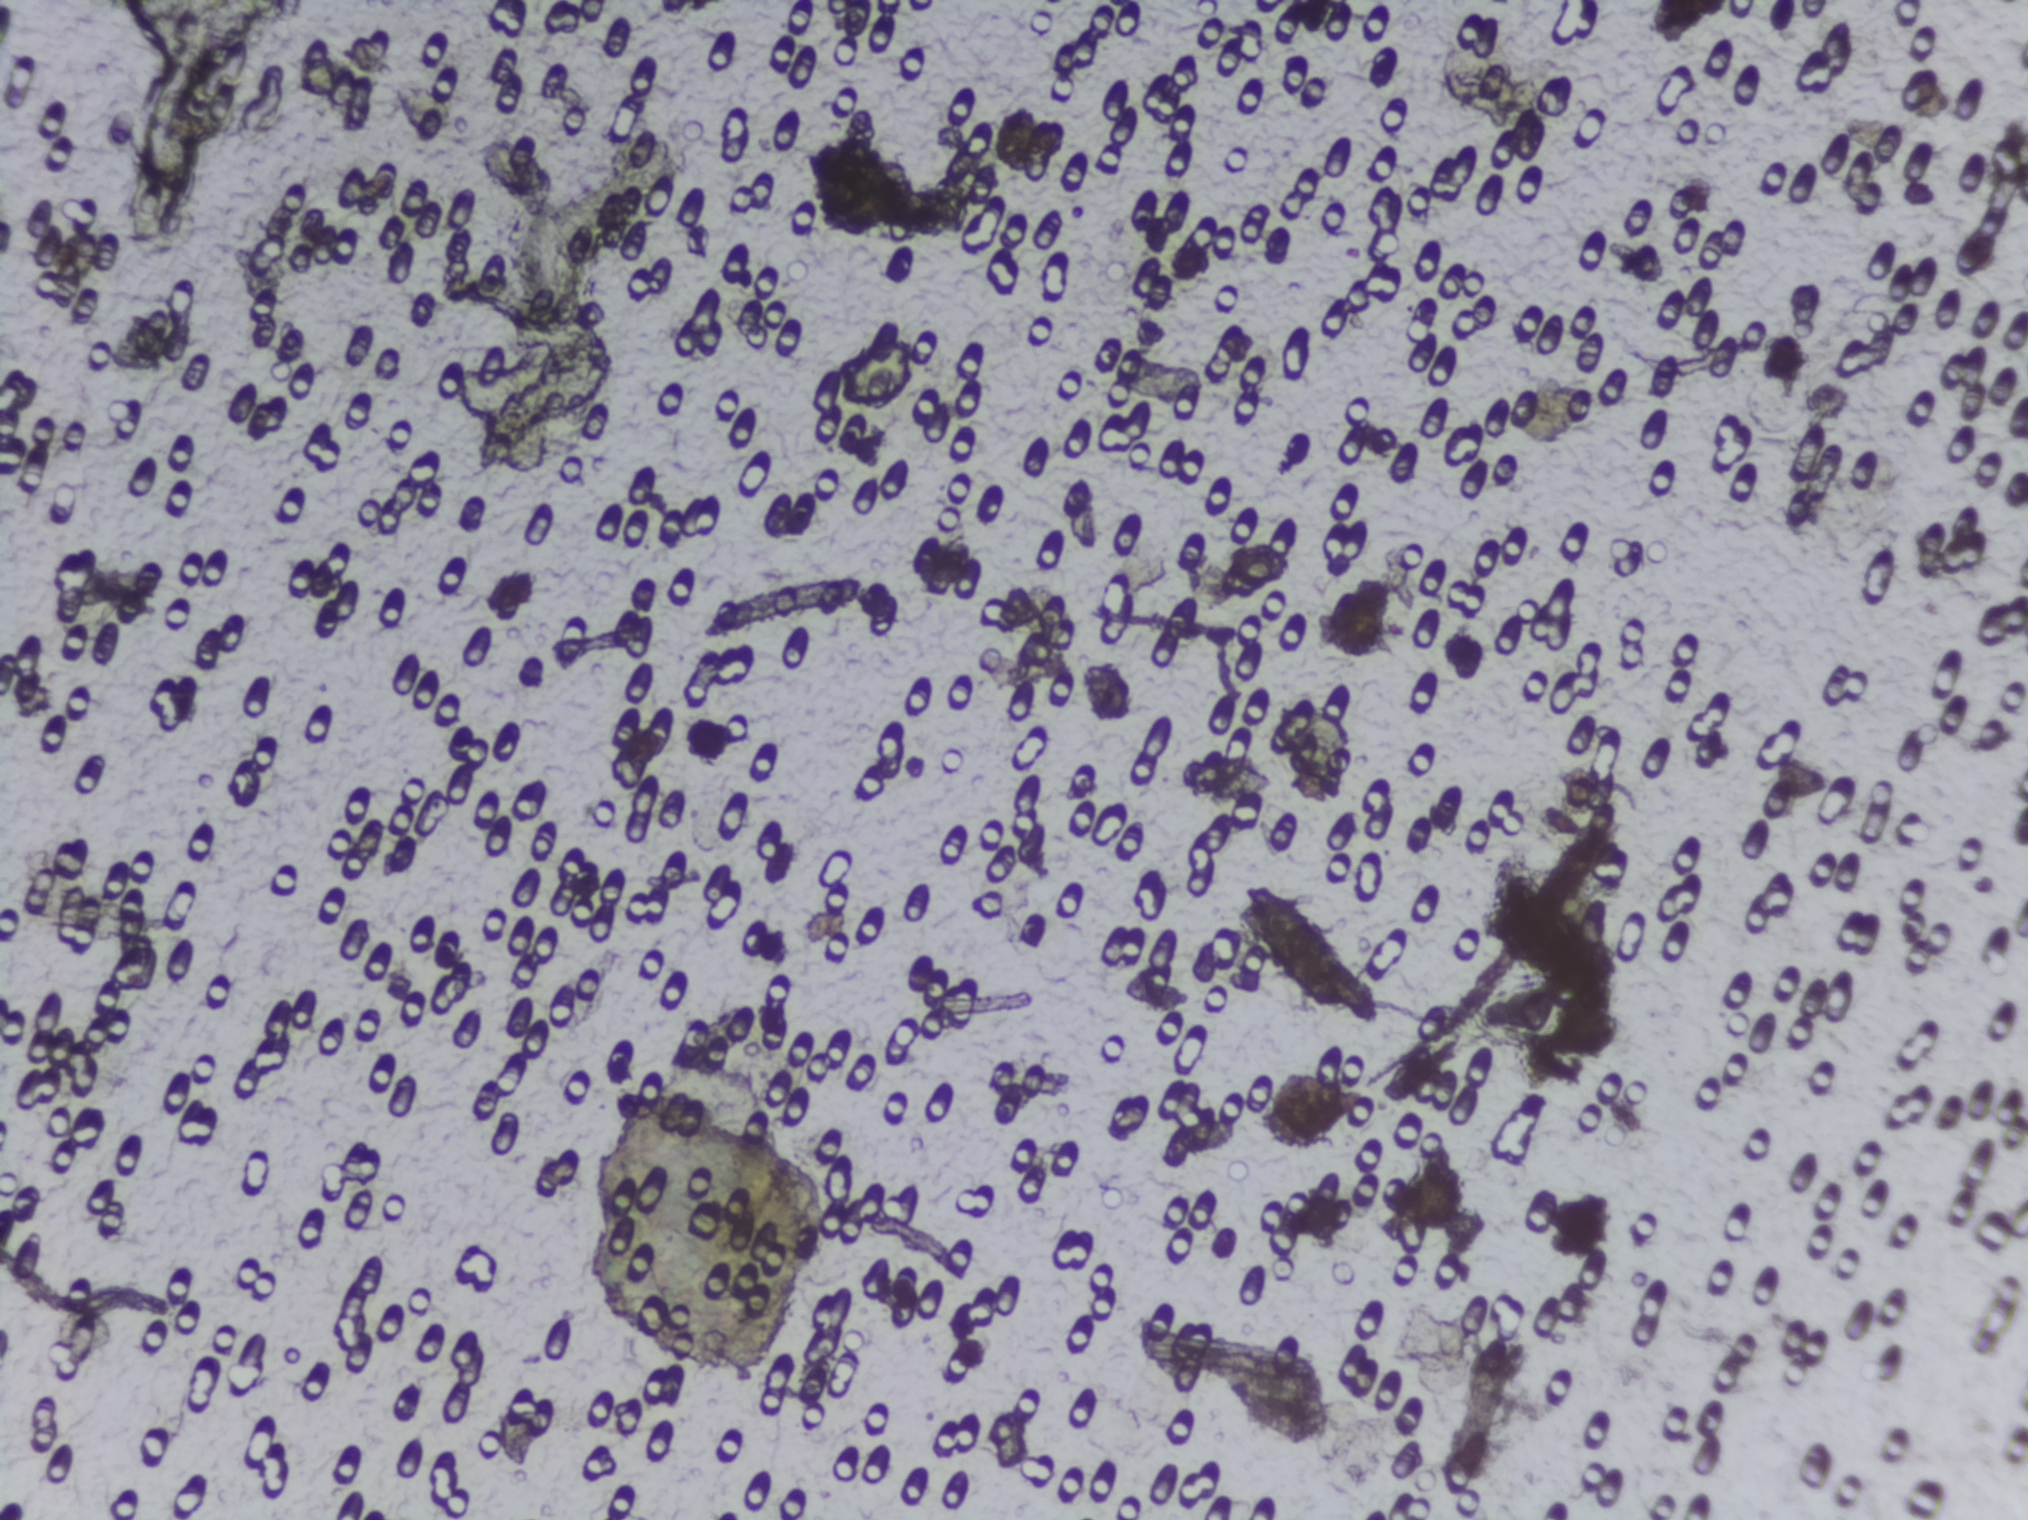
Urine filter membrane photographed through a 4× microscope objective.
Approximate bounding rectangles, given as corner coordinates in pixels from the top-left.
Schistosoma eggs: none outlined.